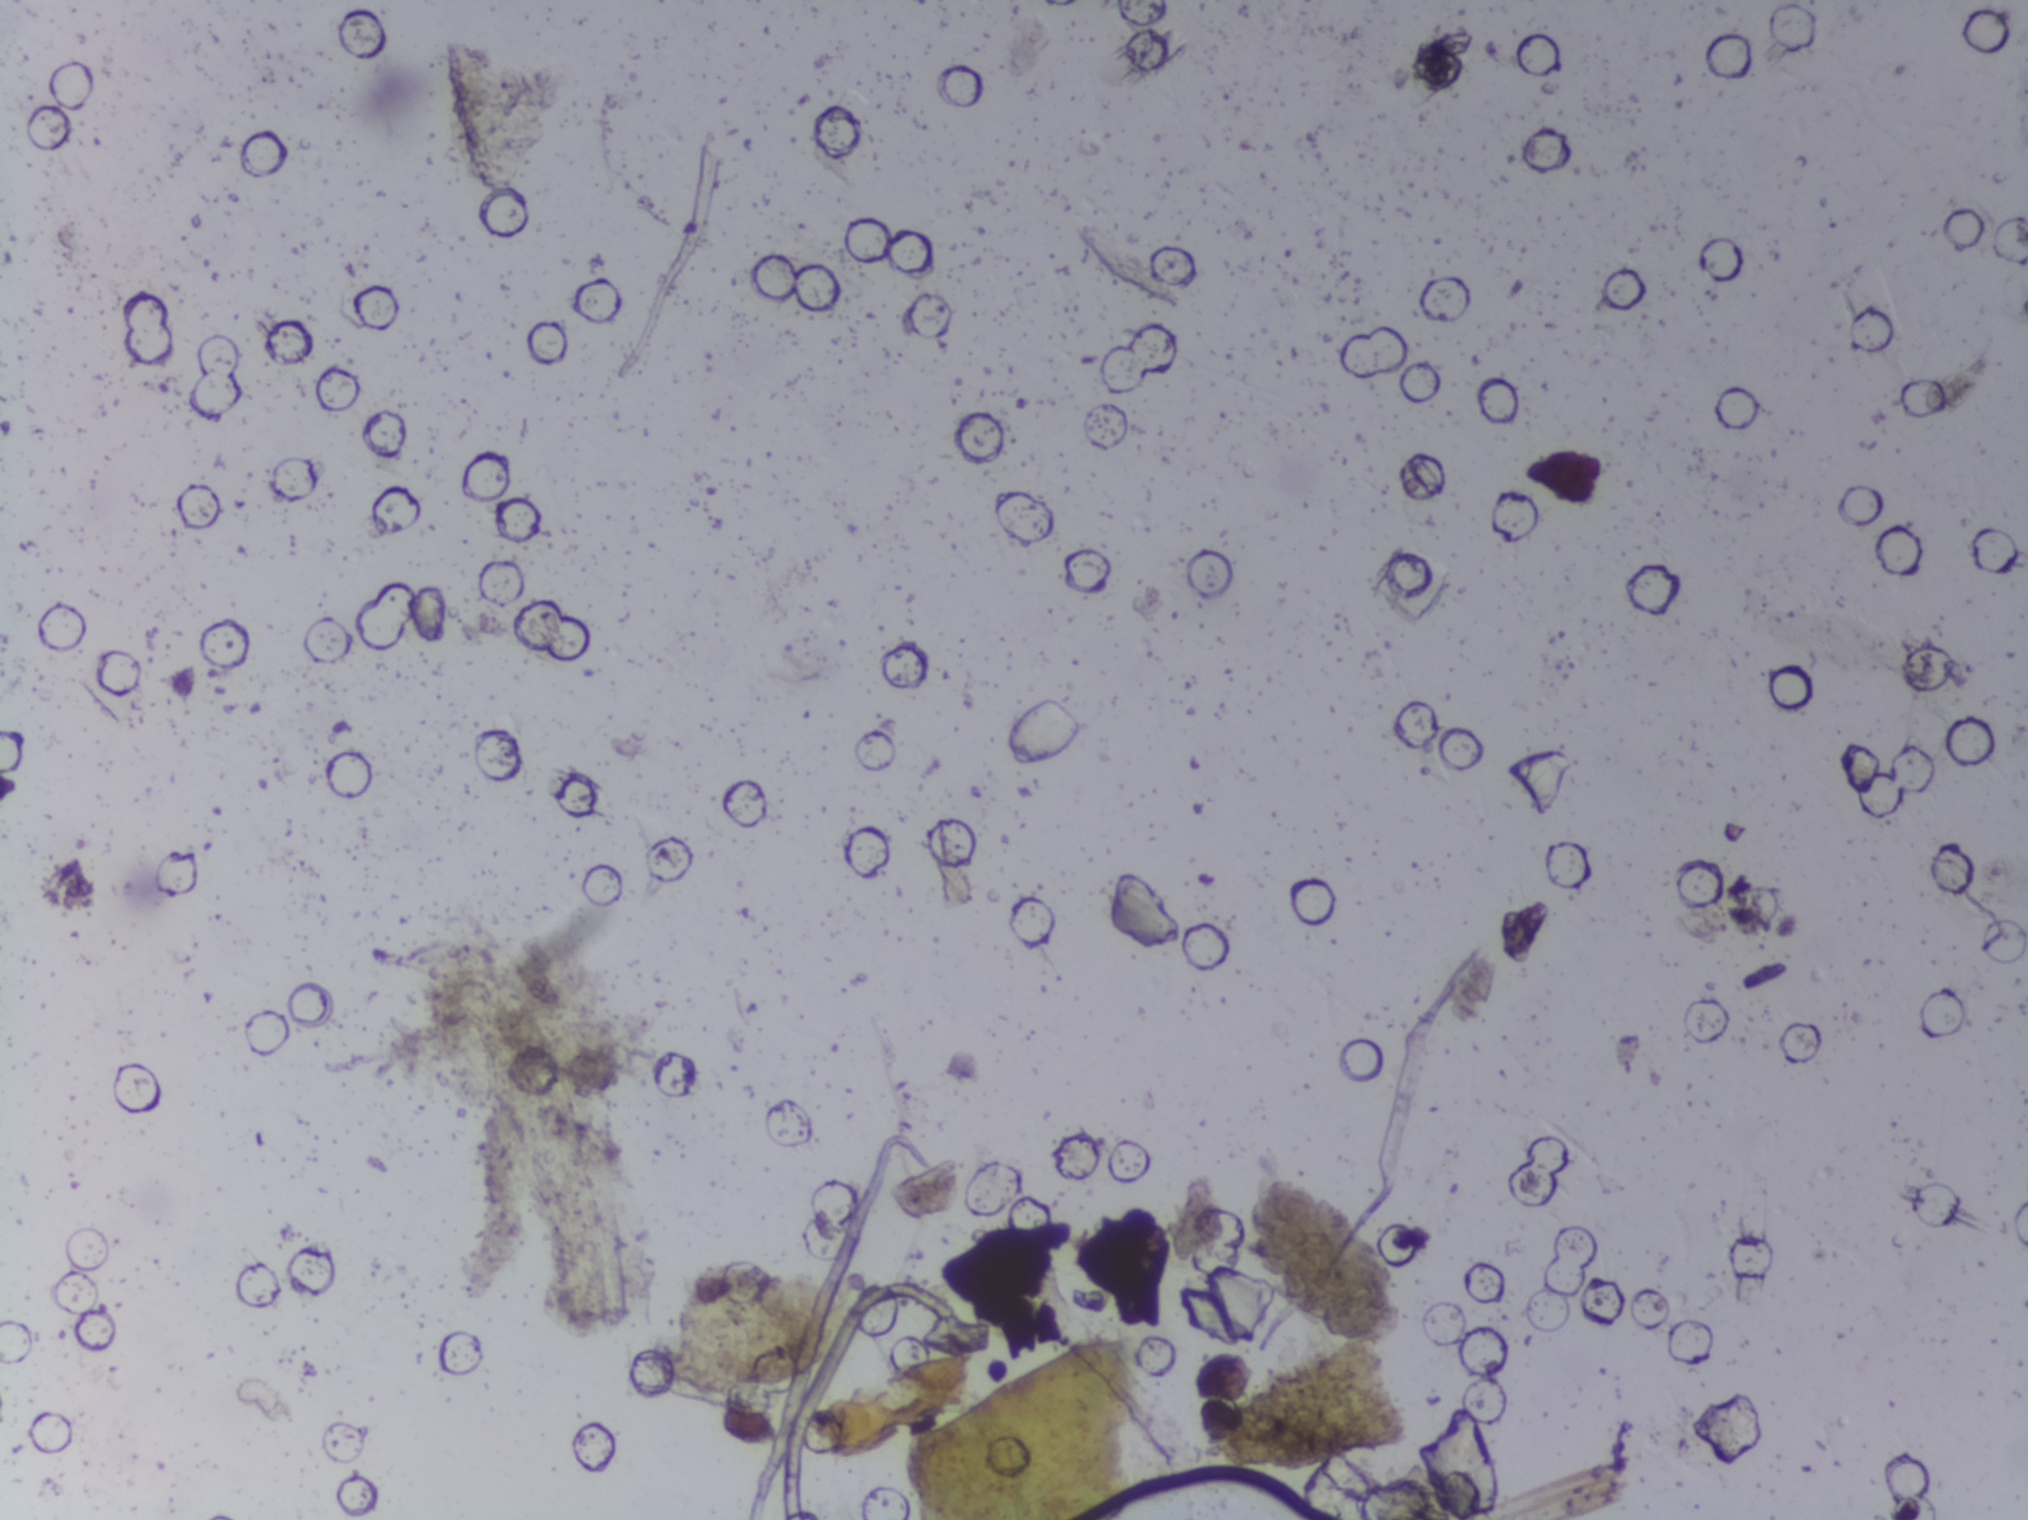
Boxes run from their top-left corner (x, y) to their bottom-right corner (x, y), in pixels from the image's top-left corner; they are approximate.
The expert annotation marks no Schistosoma egg in this field of view.
Photograph from an automated digital microscope: urine filter membrane, 4× objective.